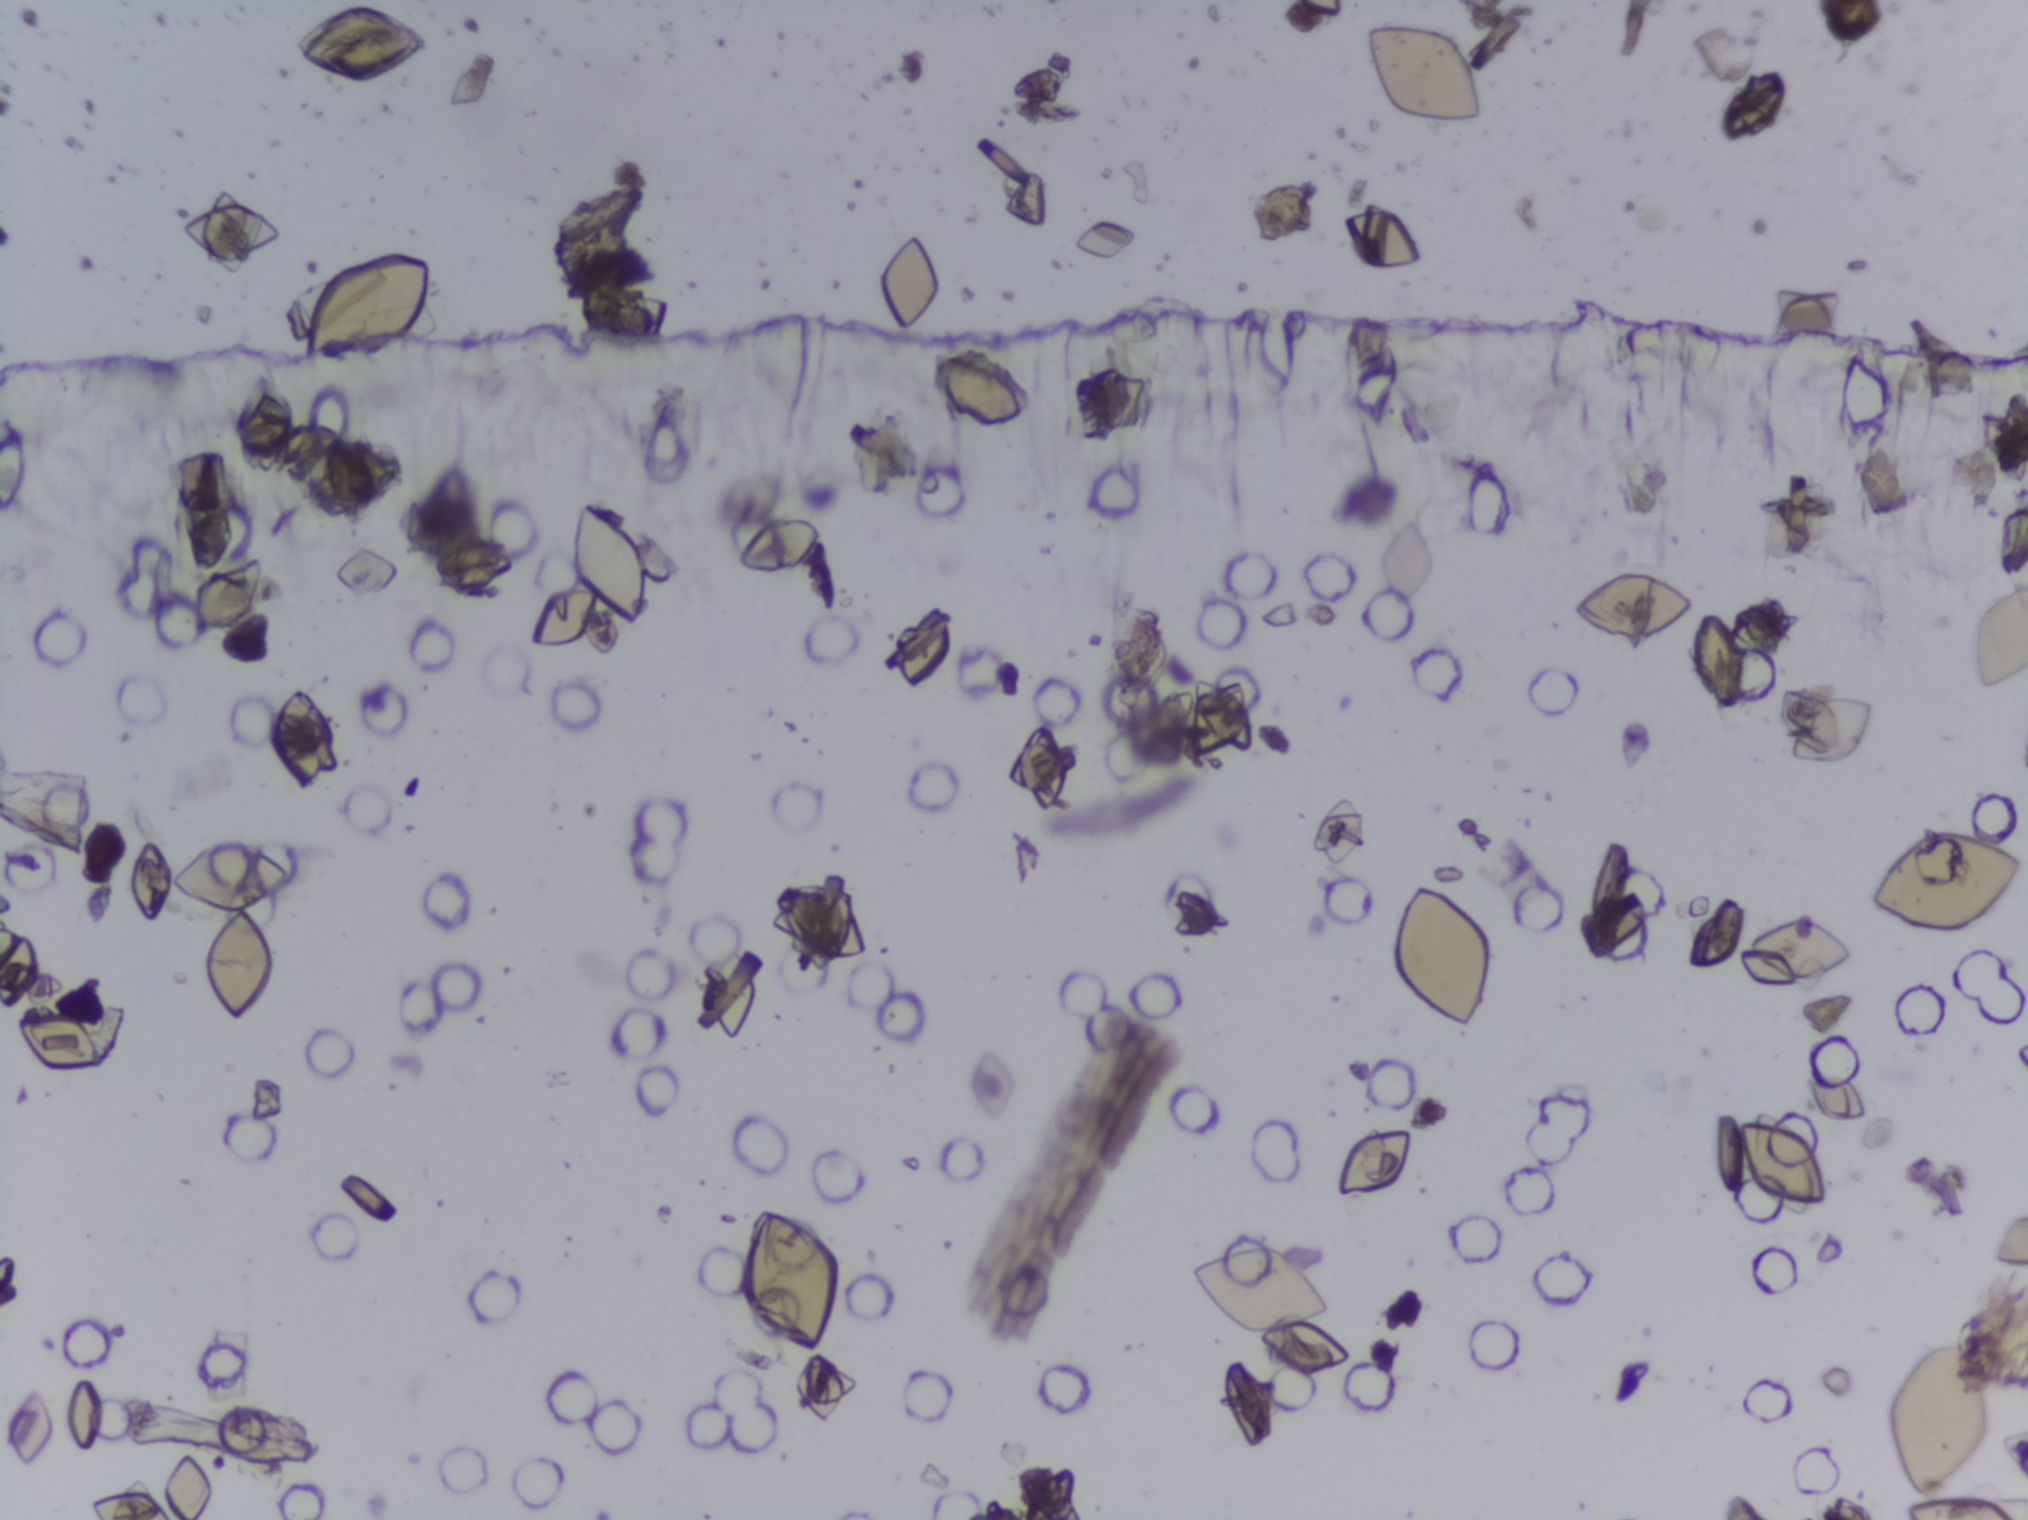
Urine filtration membrane under a 4× objective, photographed by an automated digital microscope. Field of view: about 1.5 mm wide and 1.1 mm high.
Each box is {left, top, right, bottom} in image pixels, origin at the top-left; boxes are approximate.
No area of this image was outlined as a Schistosoma egg.